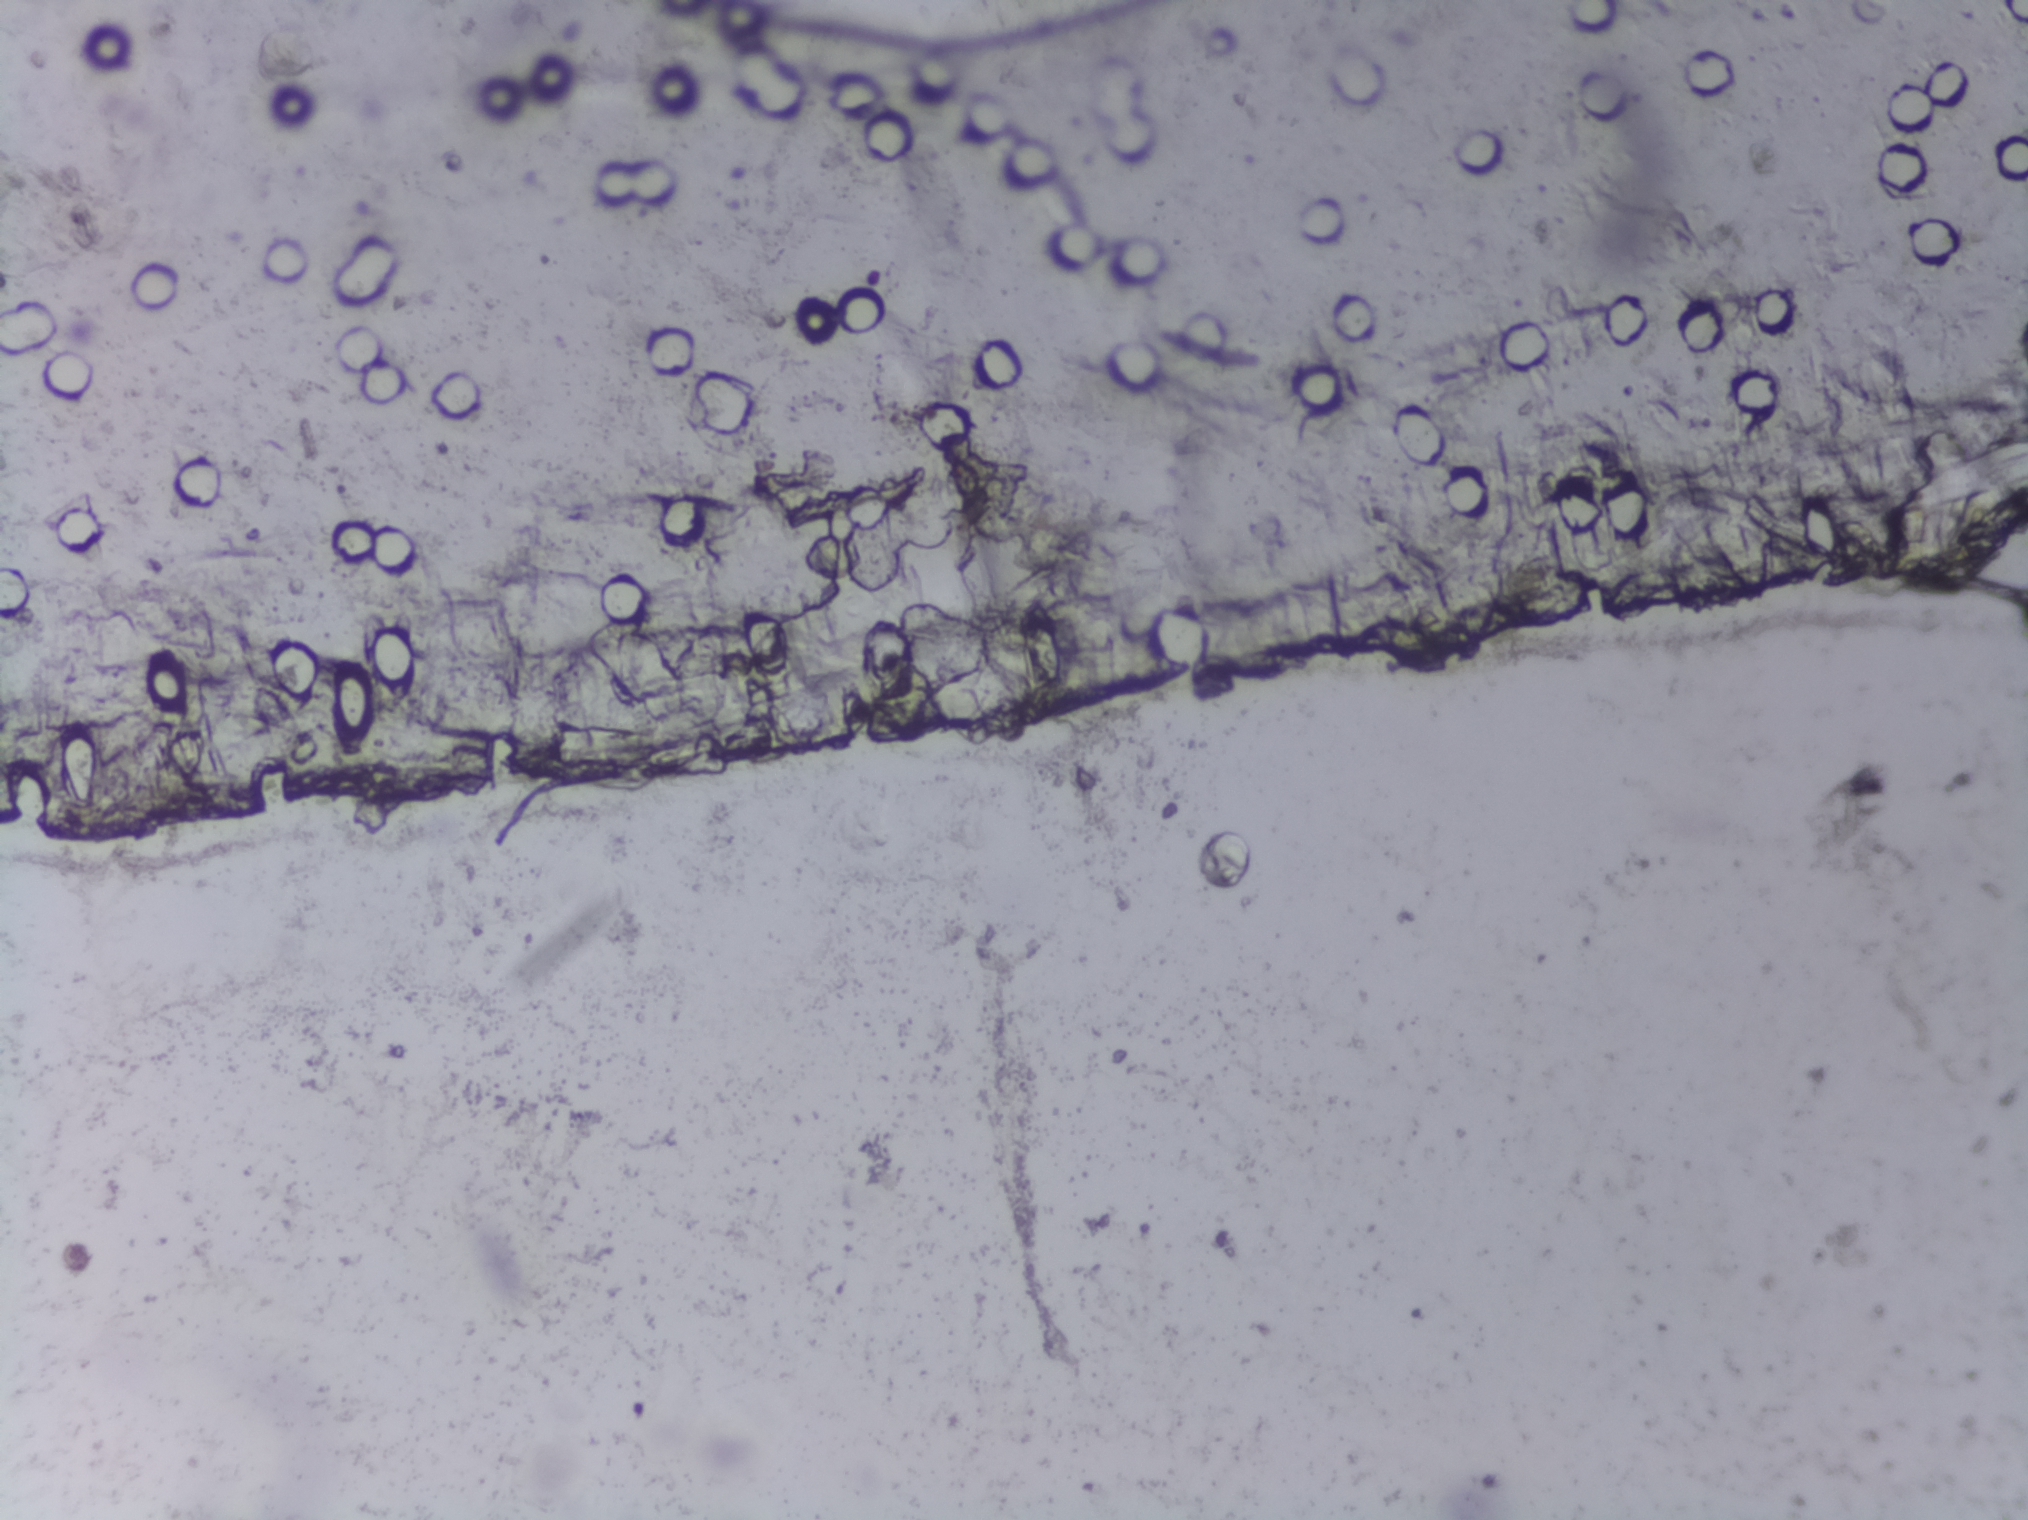
Photograph from an automated digital microscope: urine filter membrane, 4× objective. Field of view: about 1.5 mm wide and 1.1 mm high.
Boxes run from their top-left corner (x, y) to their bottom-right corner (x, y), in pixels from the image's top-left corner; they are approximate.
The expert annotation outlines no Schistosoma egg in this image.